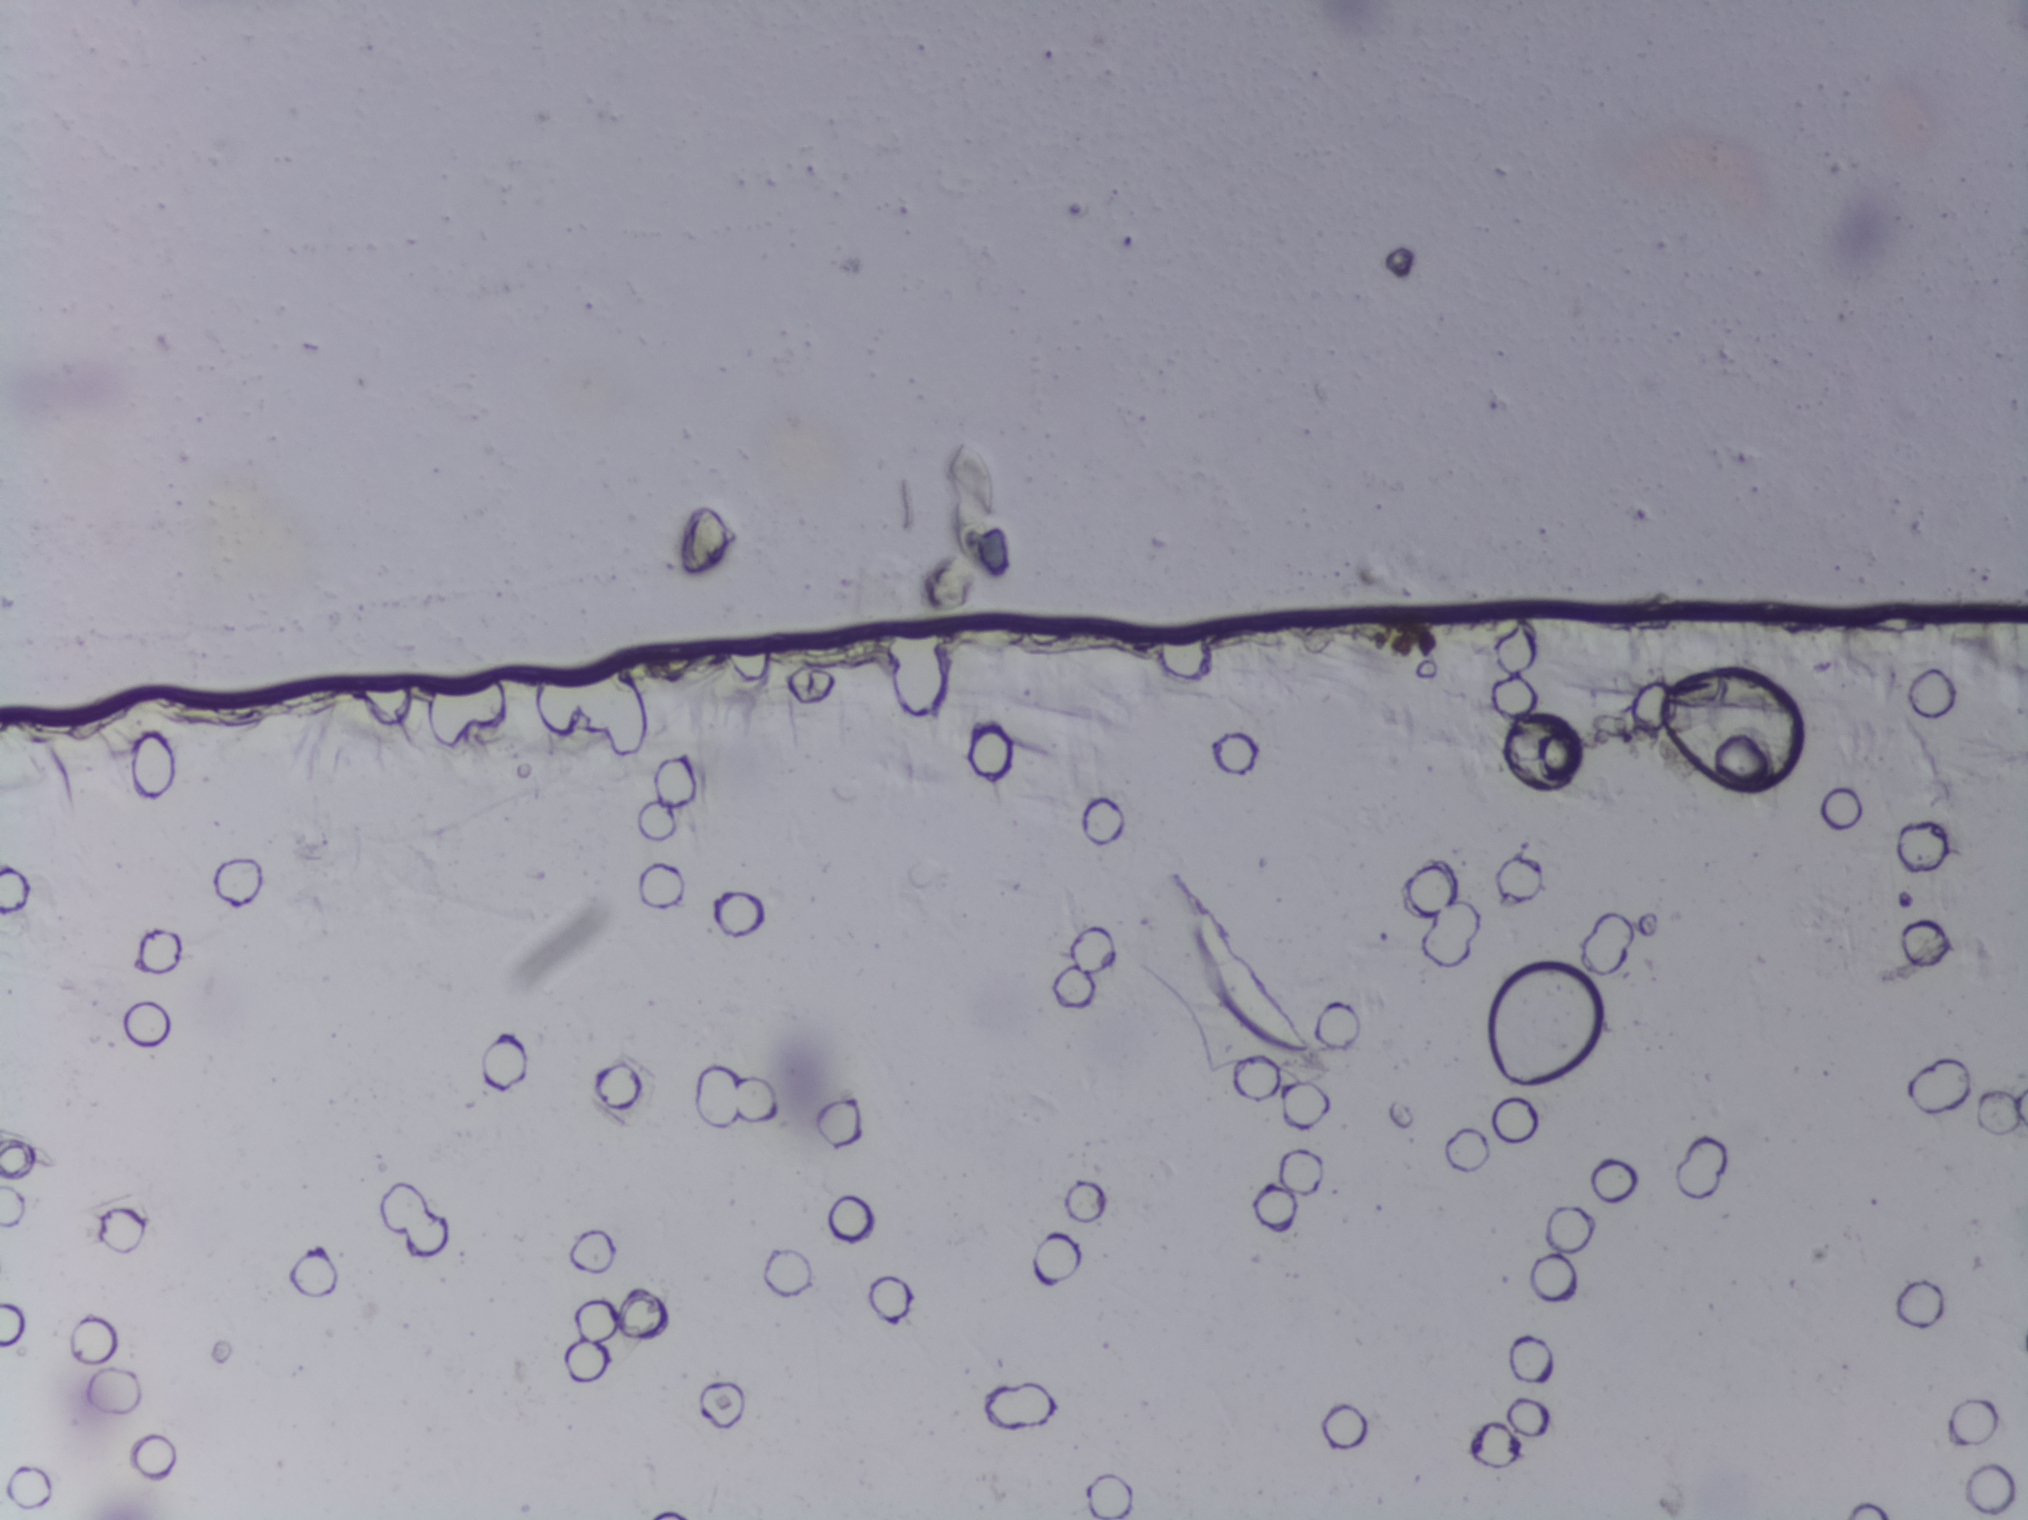
Urine filtration membrane under a 4× objective, photographed by an automated digital microscope. The image covers about 1.5 × 1.1 mm of the membrane.
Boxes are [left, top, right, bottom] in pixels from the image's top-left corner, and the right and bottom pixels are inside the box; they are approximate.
Schistosoma eggs: none outlined.